Urine filter membrane photographed through a 4× microscope objective.
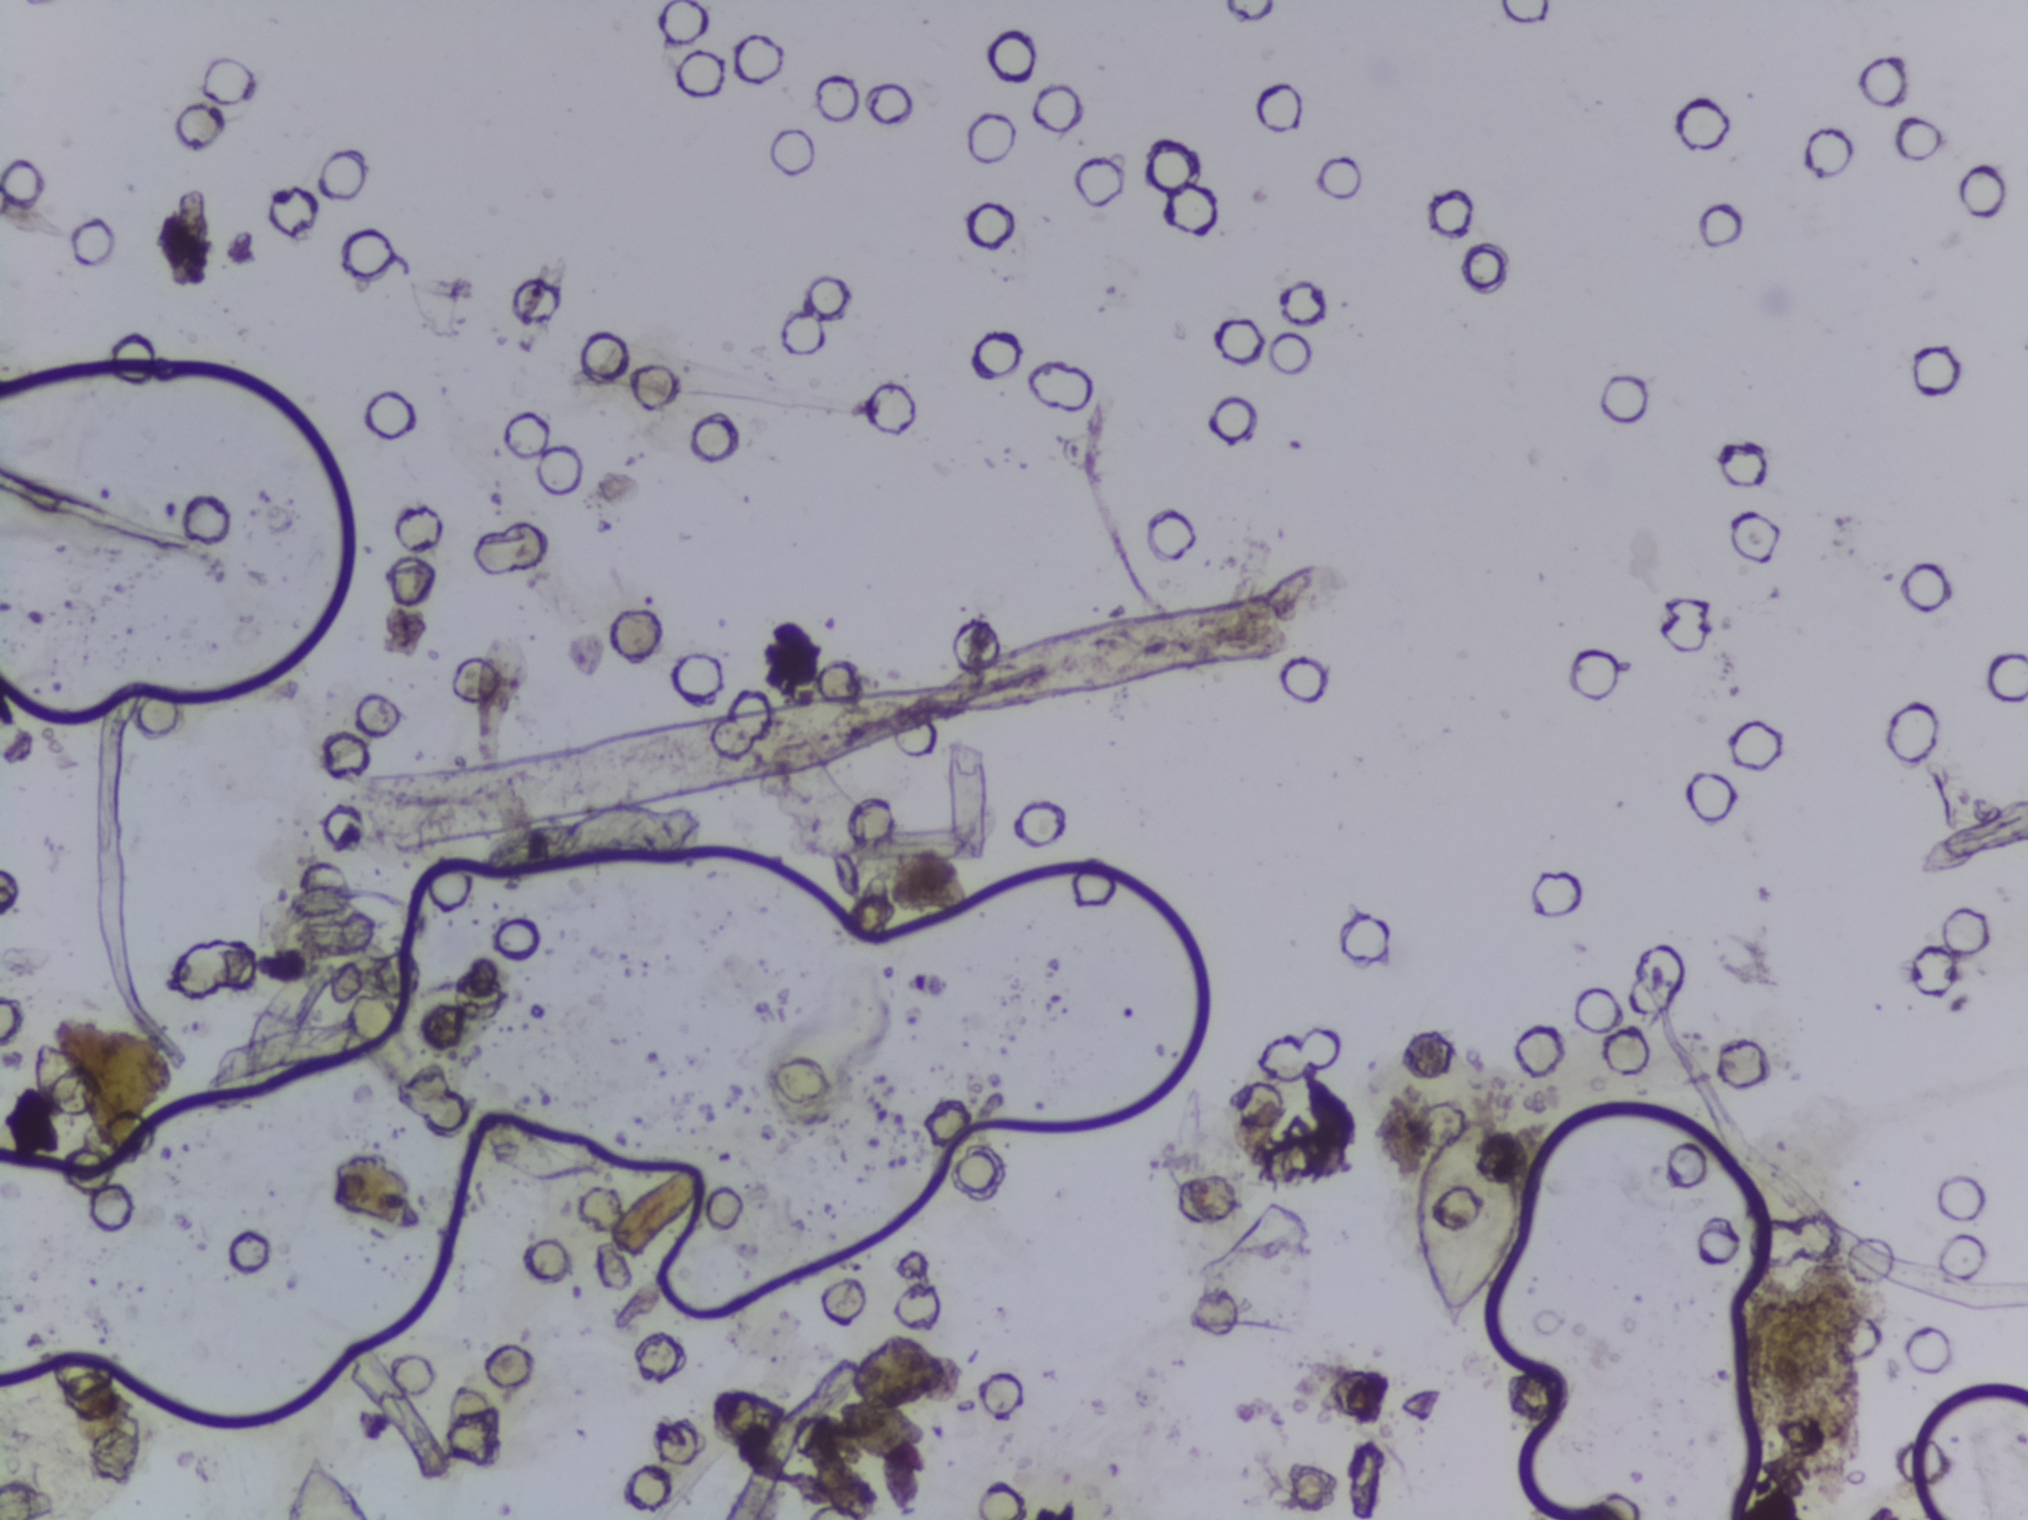
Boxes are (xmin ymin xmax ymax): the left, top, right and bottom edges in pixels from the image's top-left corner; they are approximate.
Schistosoma egg areas, outlined: (xmin=286 ymin=1450 xmax=370 ymax=1519) (reaching the bottom edge of the frame); (xmin=1411 ymin=1112 xmax=1520 ymax=1337). Eggs that touch can end up inside the same outlined area.